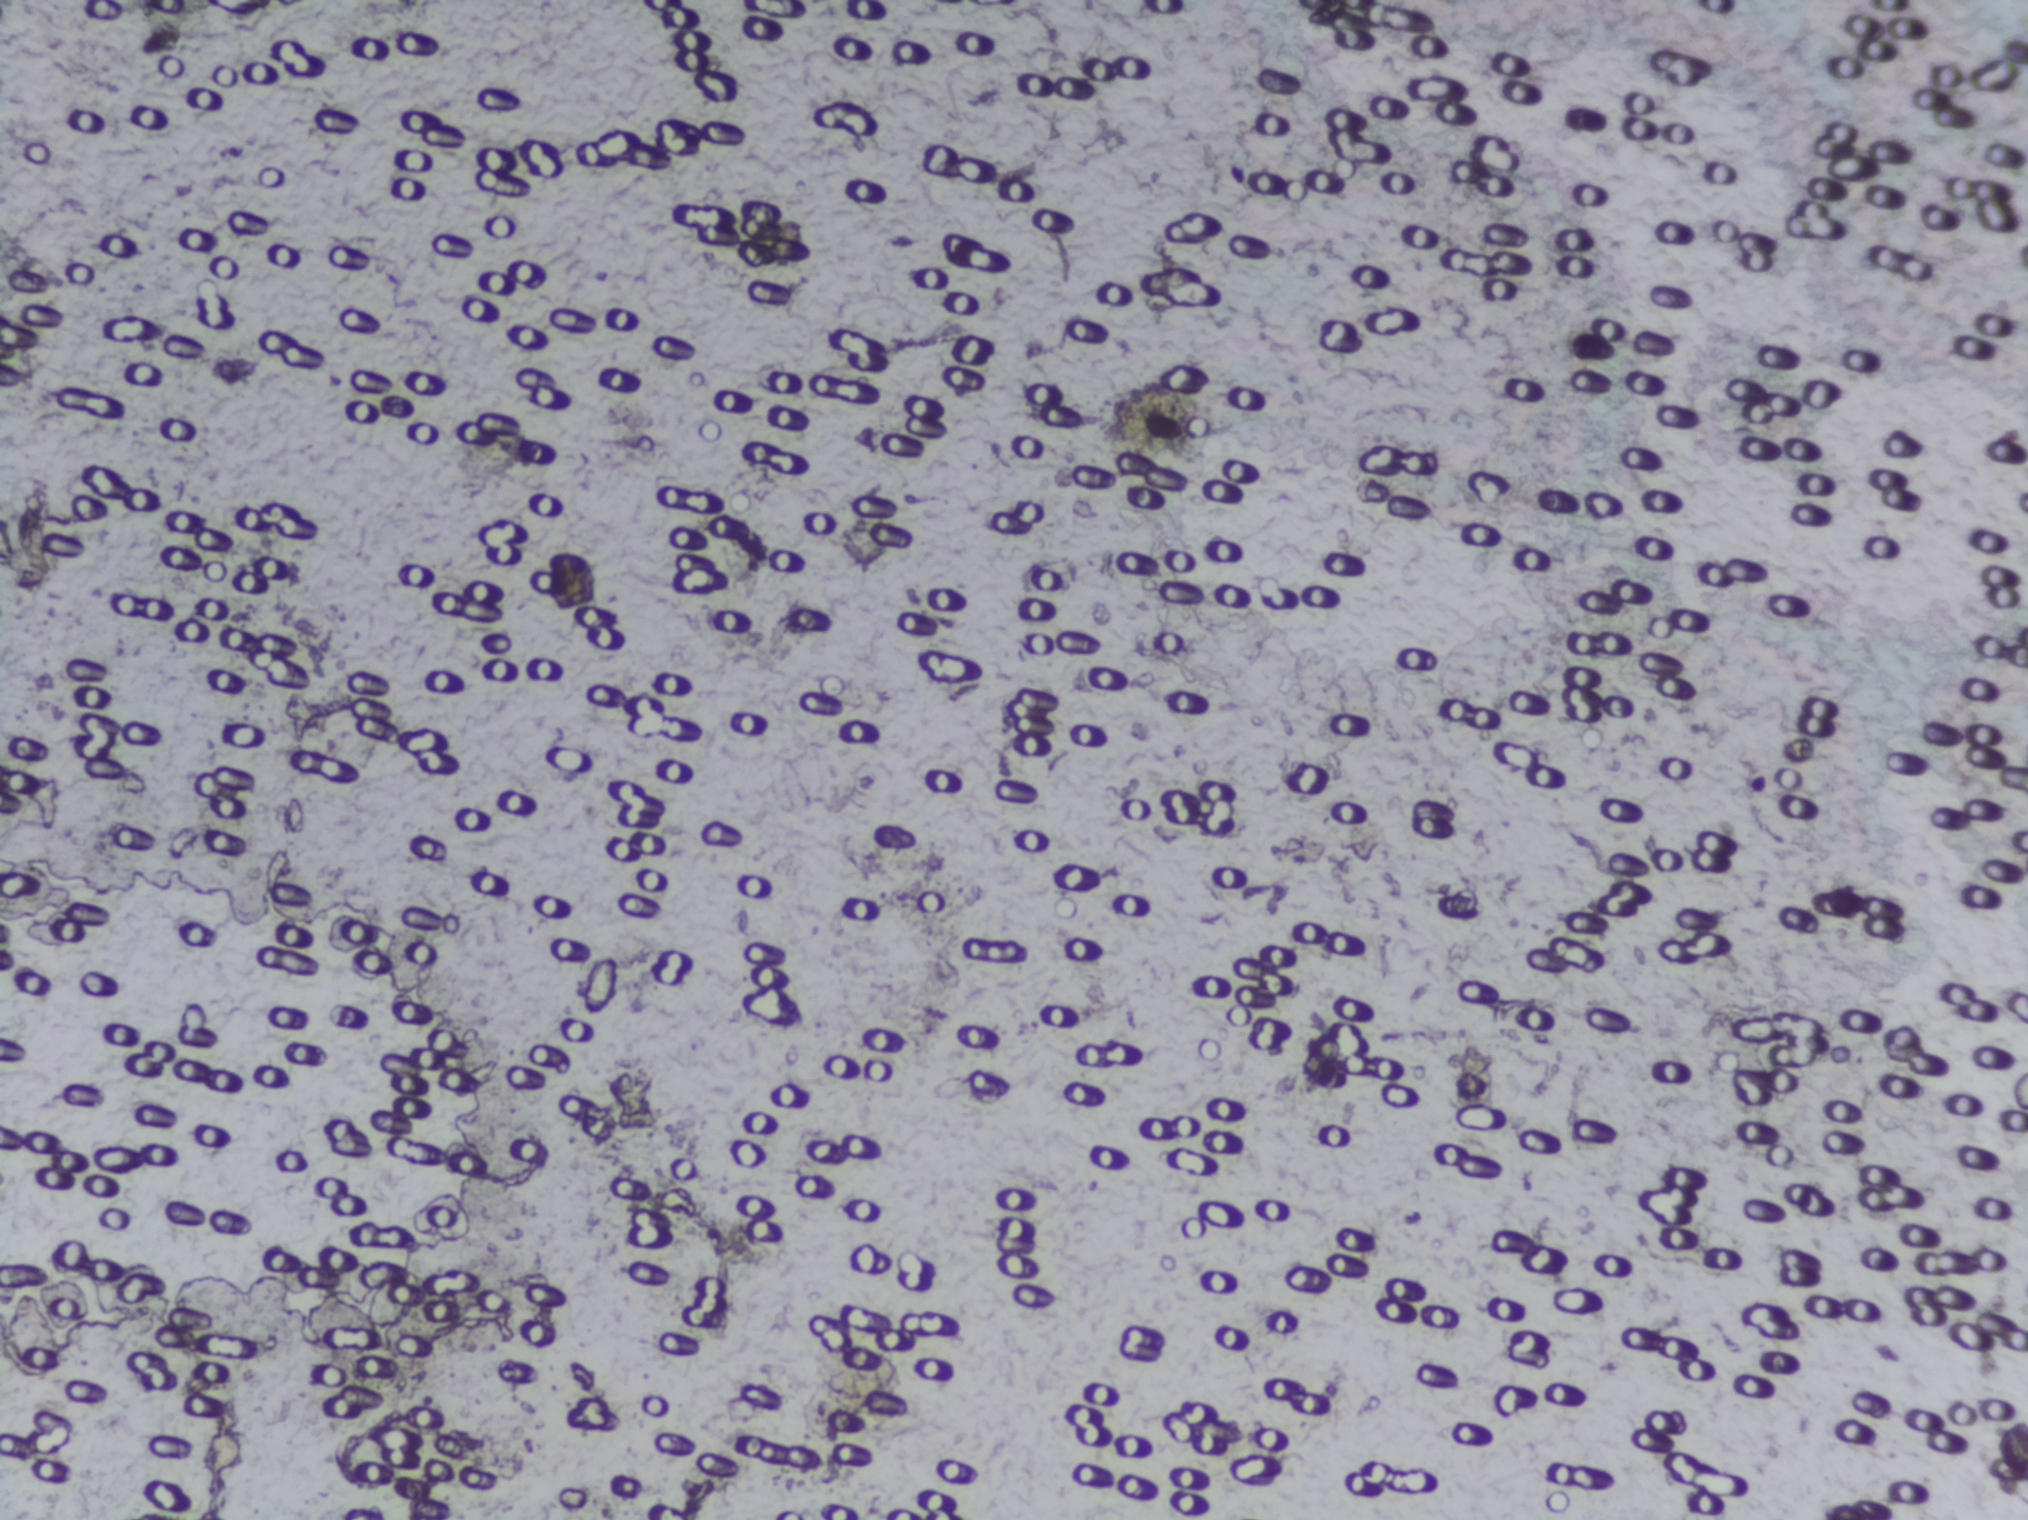
One field of view of a urine filter membrane, 4× objective, 2028 × 1520 pixels.
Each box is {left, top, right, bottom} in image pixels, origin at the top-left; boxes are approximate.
No Schistosoma egg is outlined in this image's expert annotation.